Urine filtration membrane under a 4× objective, photographed by an automated digital microscope.
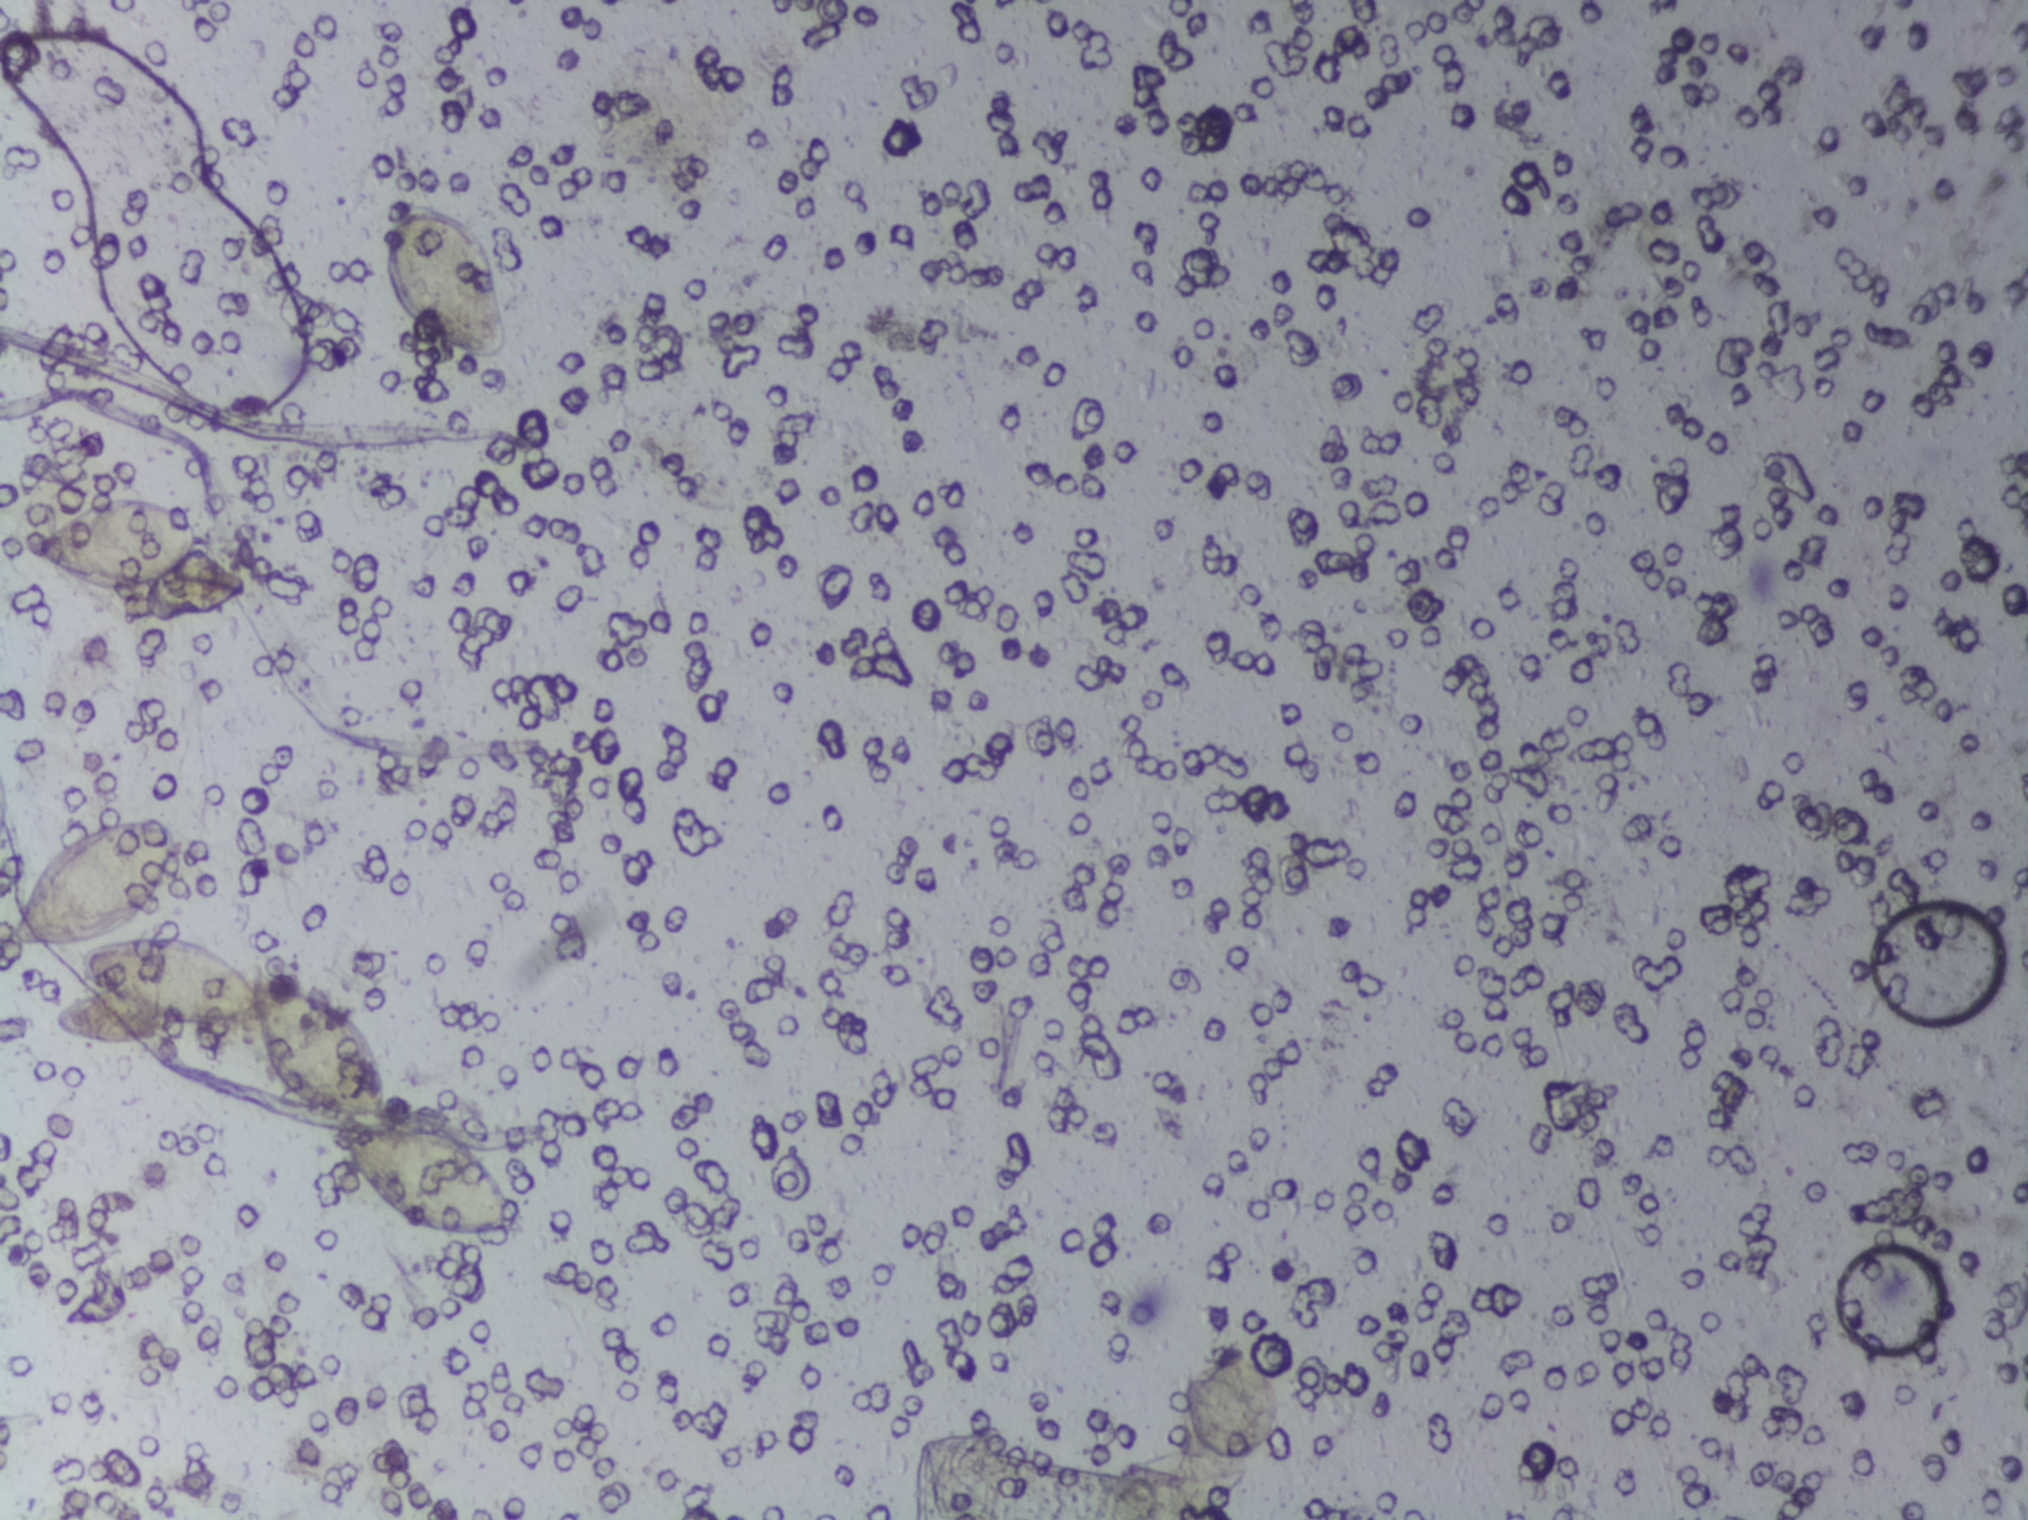
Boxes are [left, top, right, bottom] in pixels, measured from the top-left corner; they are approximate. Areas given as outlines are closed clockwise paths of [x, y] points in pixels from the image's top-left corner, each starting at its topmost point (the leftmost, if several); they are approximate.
Schistosoma eggs, outlined areas: outline [133, 820], [171, 822], [177, 862], [149, 916], [105, 939], [158, 929], [186, 935], [250, 967], [266, 965], [265, 971], [344, 1000], [381, 1039], [388, 1113], [379, 1118], [430, 1121], [476, 1145], [522, 1209], [524, 1235], [480, 1239], [398, 1224], [342, 1167], [333, 1129], [354, 1122], [309, 1109], [273, 1084], [253, 1015], [235, 1023], [174, 1025], [166, 1043], [131, 1049], [77, 1044], [55, 1030], [47, 1011], [67, 993], [85, 988], [75, 956], [97, 943], [12, 943], [5, 922], [34, 871], [63, 839] (a cluster of eggs); box [35, 497, 202, 591]; box [384, 196, 507, 362]; box [1099, 1443, 1254, 1516]. Eggs that touch can end up inside the same outlined area.